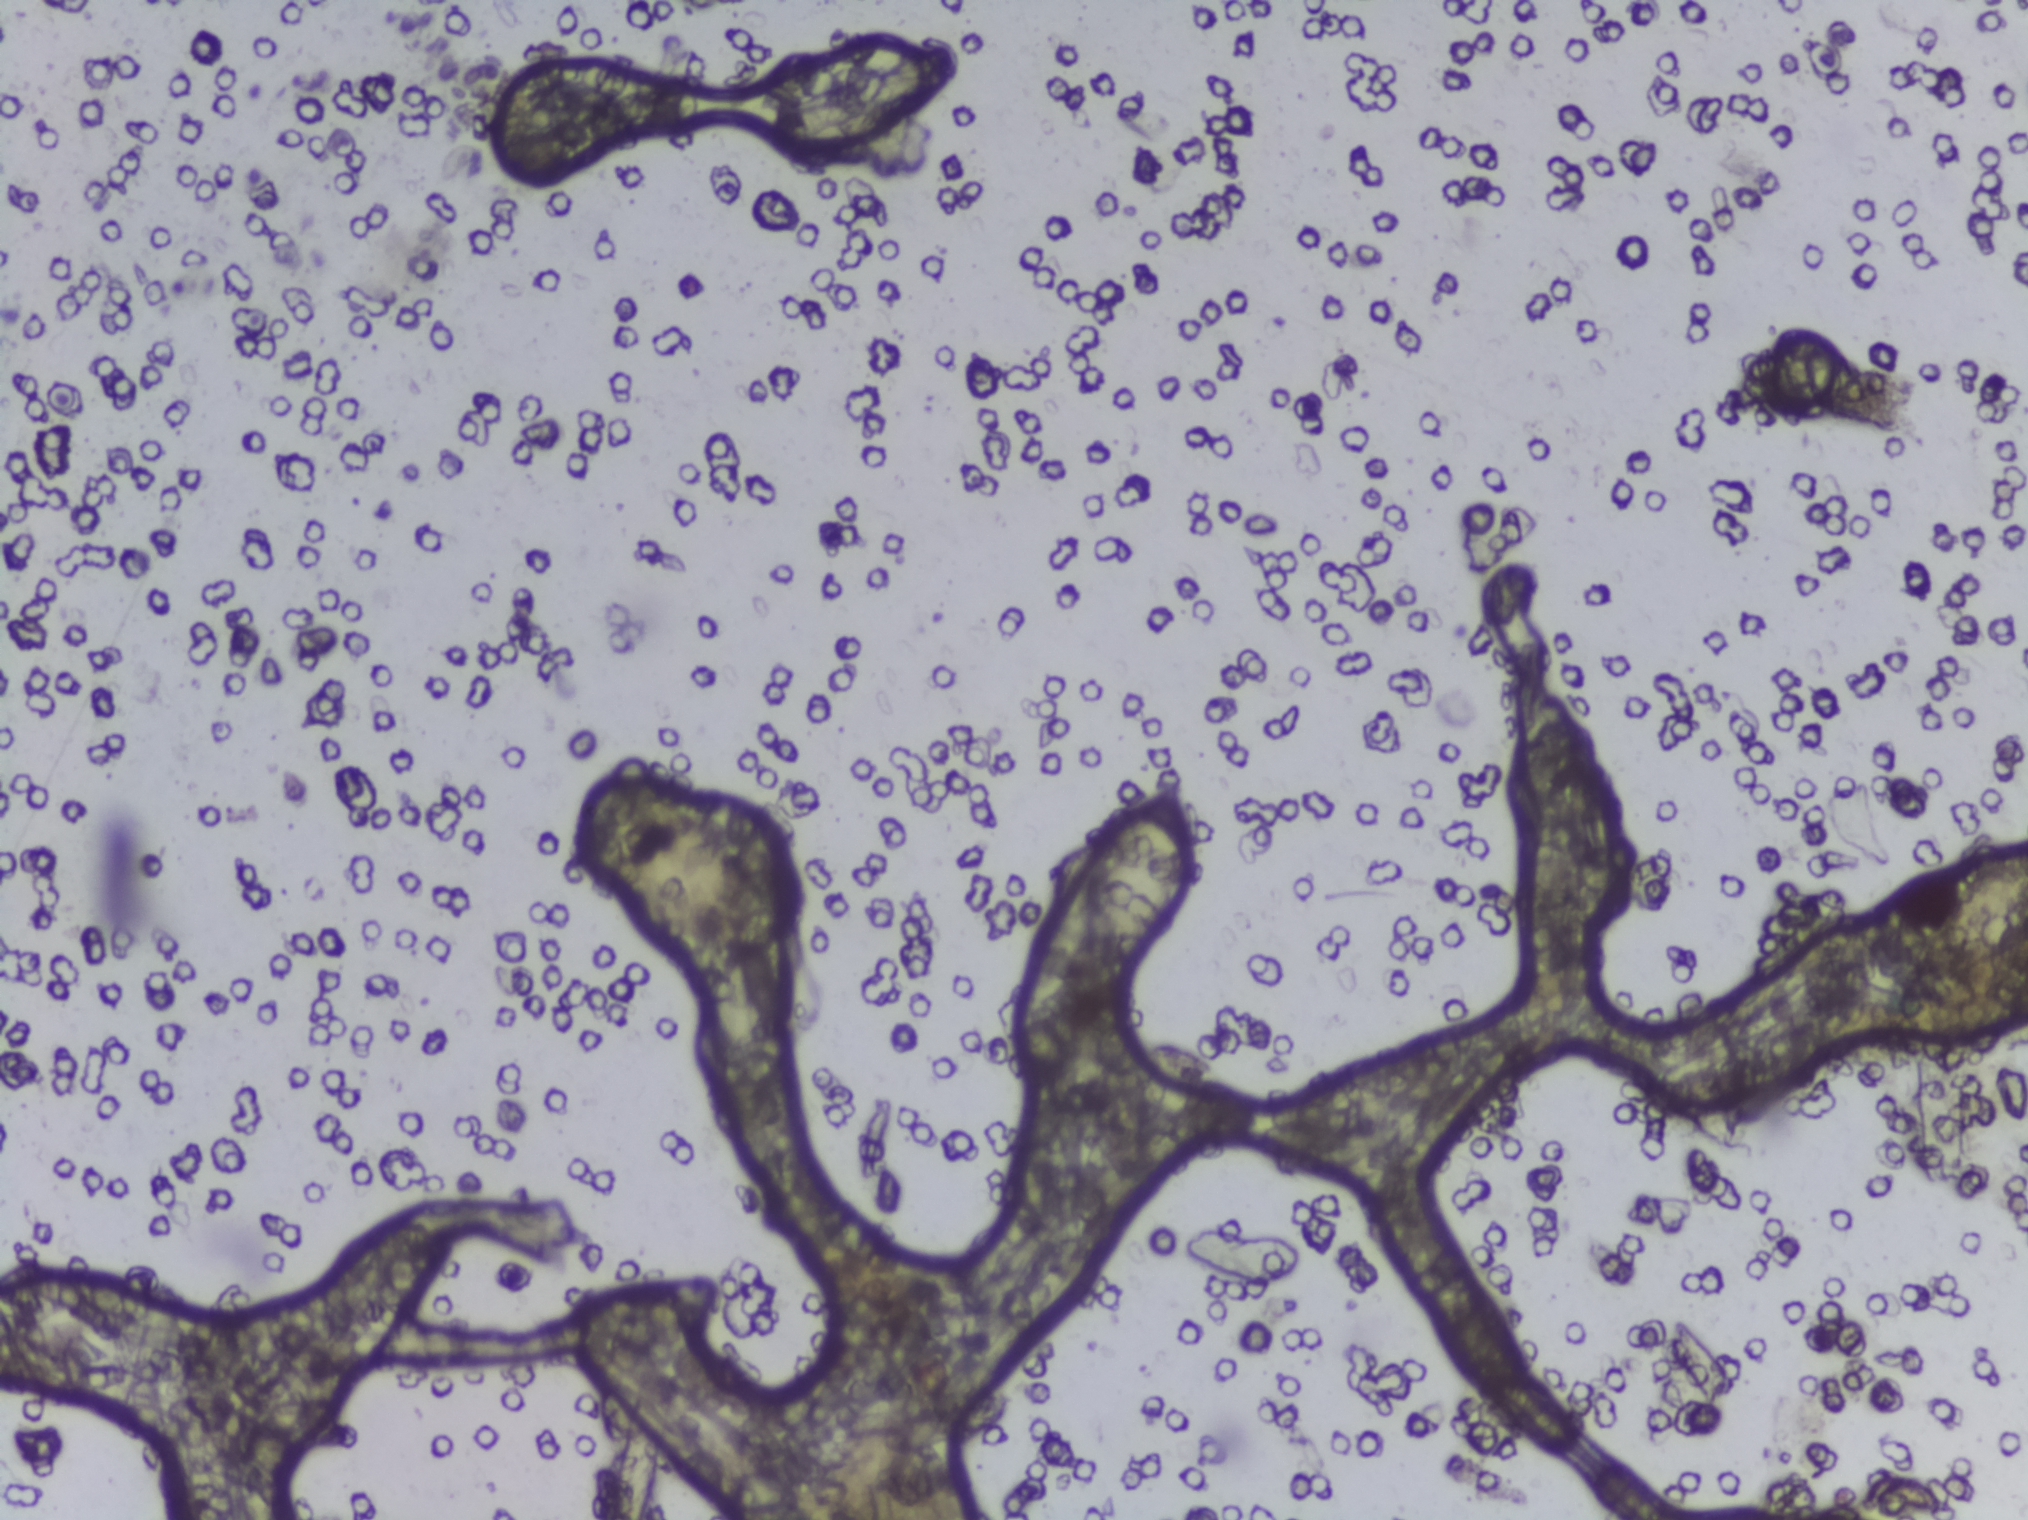
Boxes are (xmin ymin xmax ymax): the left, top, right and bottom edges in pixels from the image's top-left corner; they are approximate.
One area of this image is outlined as Schistosoma eggs: (xmin=1088 ymin=783 xmax=1192 ymax=977). The marked pixels themselves, not the box around them, cover about 0.5% of the image. An outlined area can hold more than one egg.
One field of view of a urine filter membrane, 4× objective, 2028 × 1520 pixels.